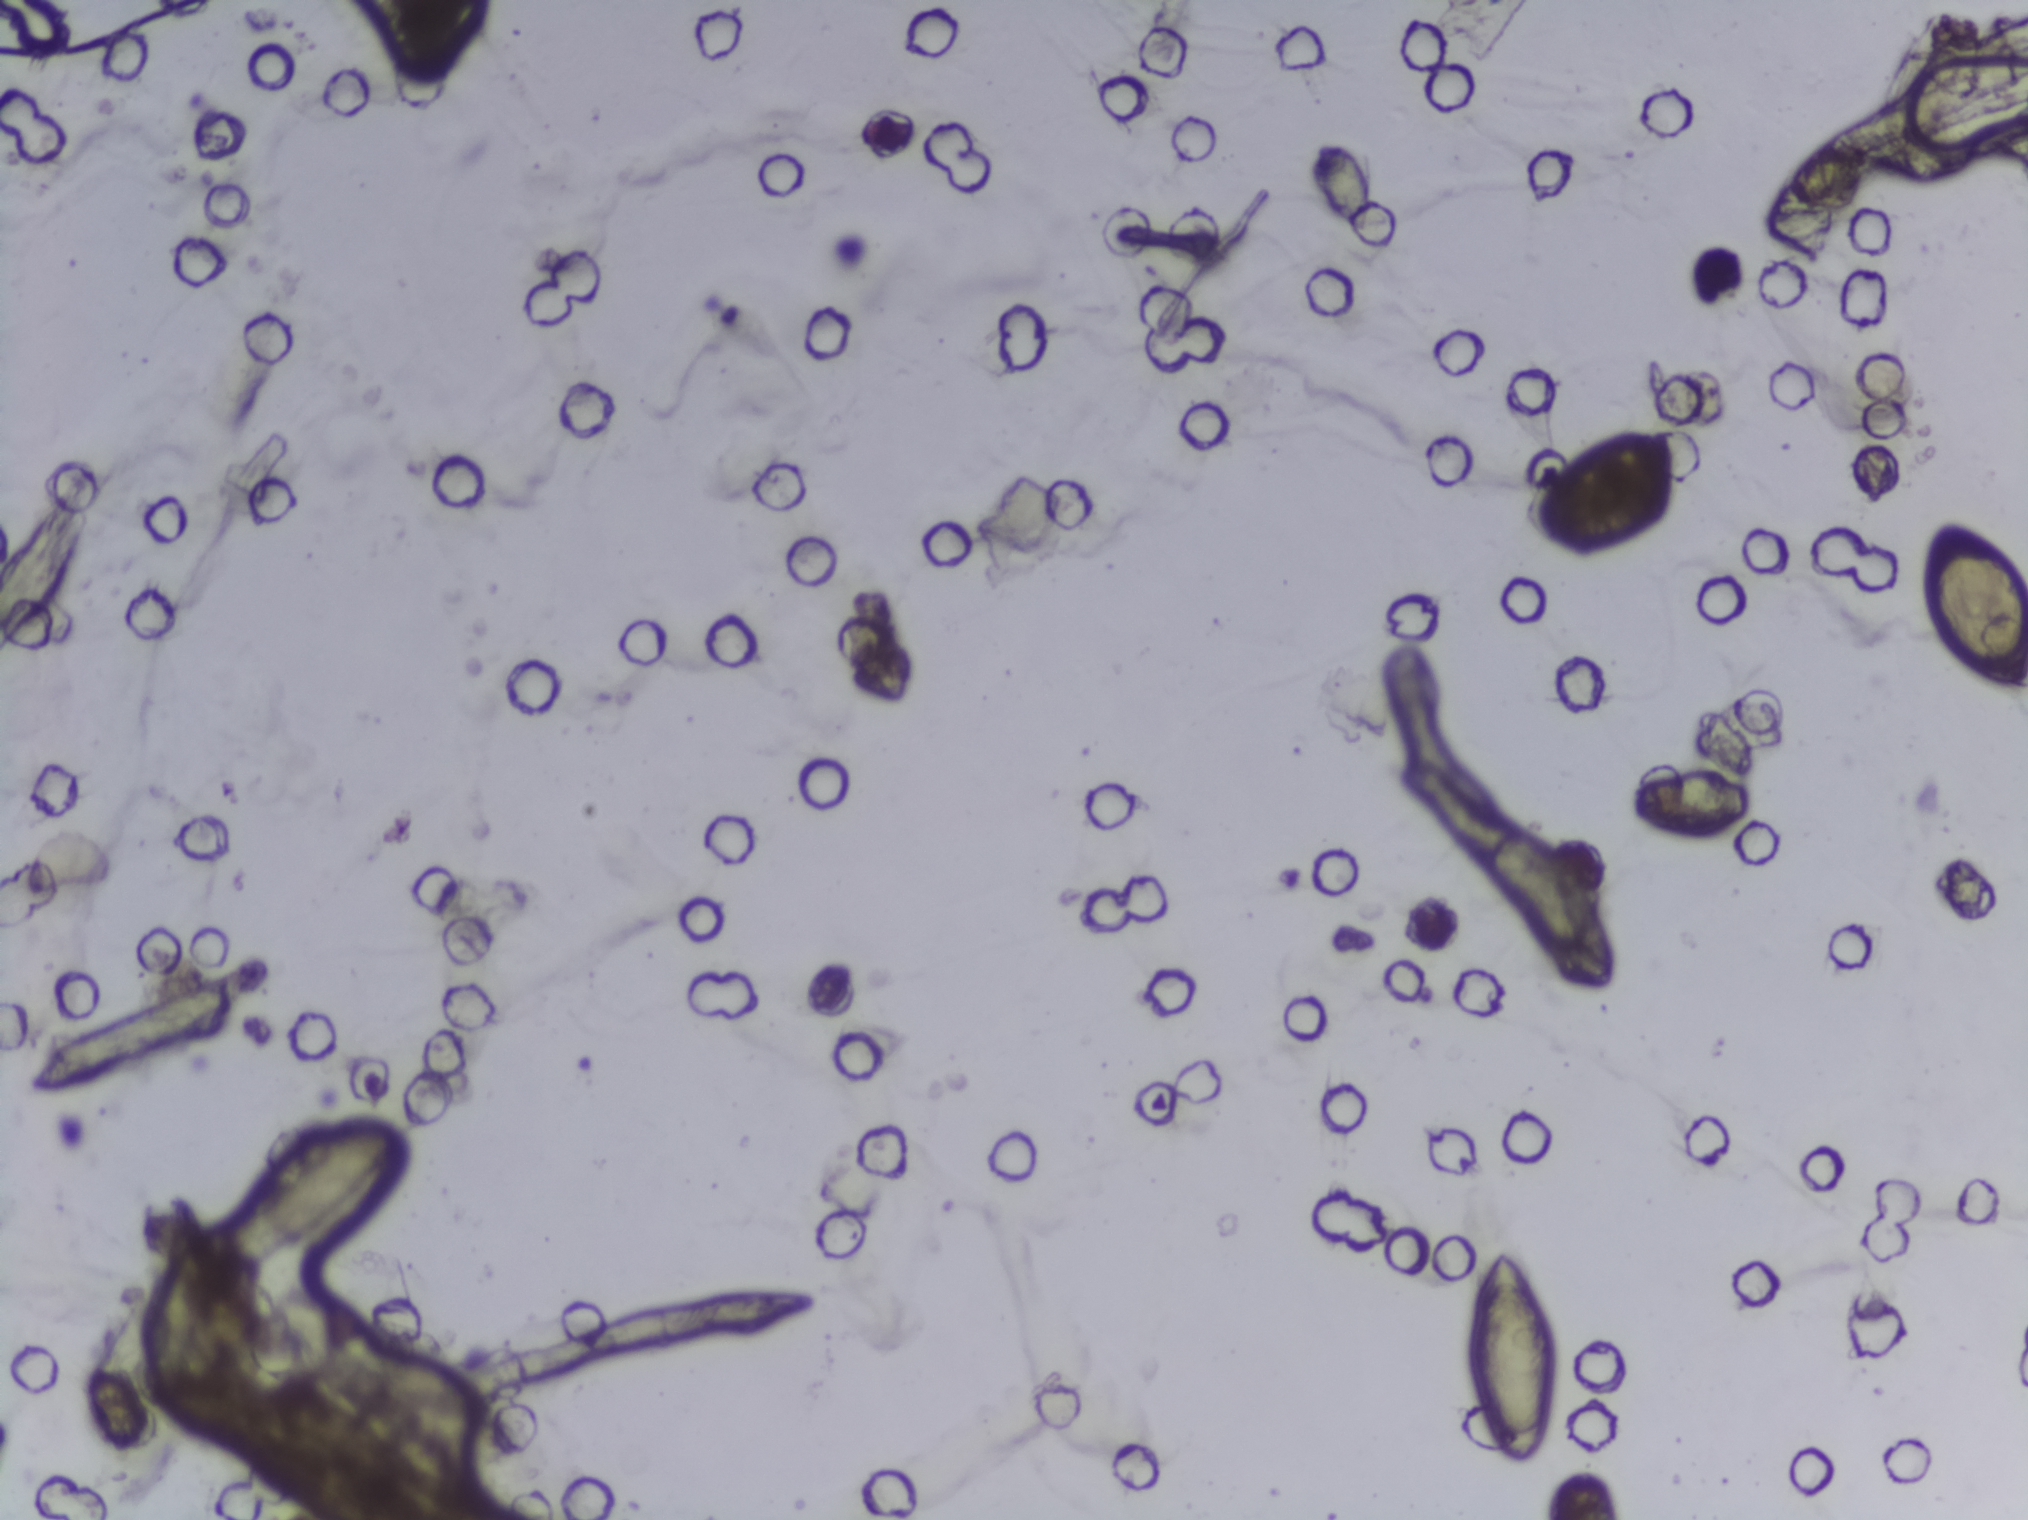
One field of view of a urine filter membrane, 4× objective, 2028 × 1520 pixels.
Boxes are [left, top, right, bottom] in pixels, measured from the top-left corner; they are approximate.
The expert annotation outlines Schistosoma eggs at [1464, 1238, 1567, 1467]; [1632, 770, 1748, 836]; [1926, 524, 2027, 692] (reaching the right edge of the frame). An outlined area can hold more than one egg.